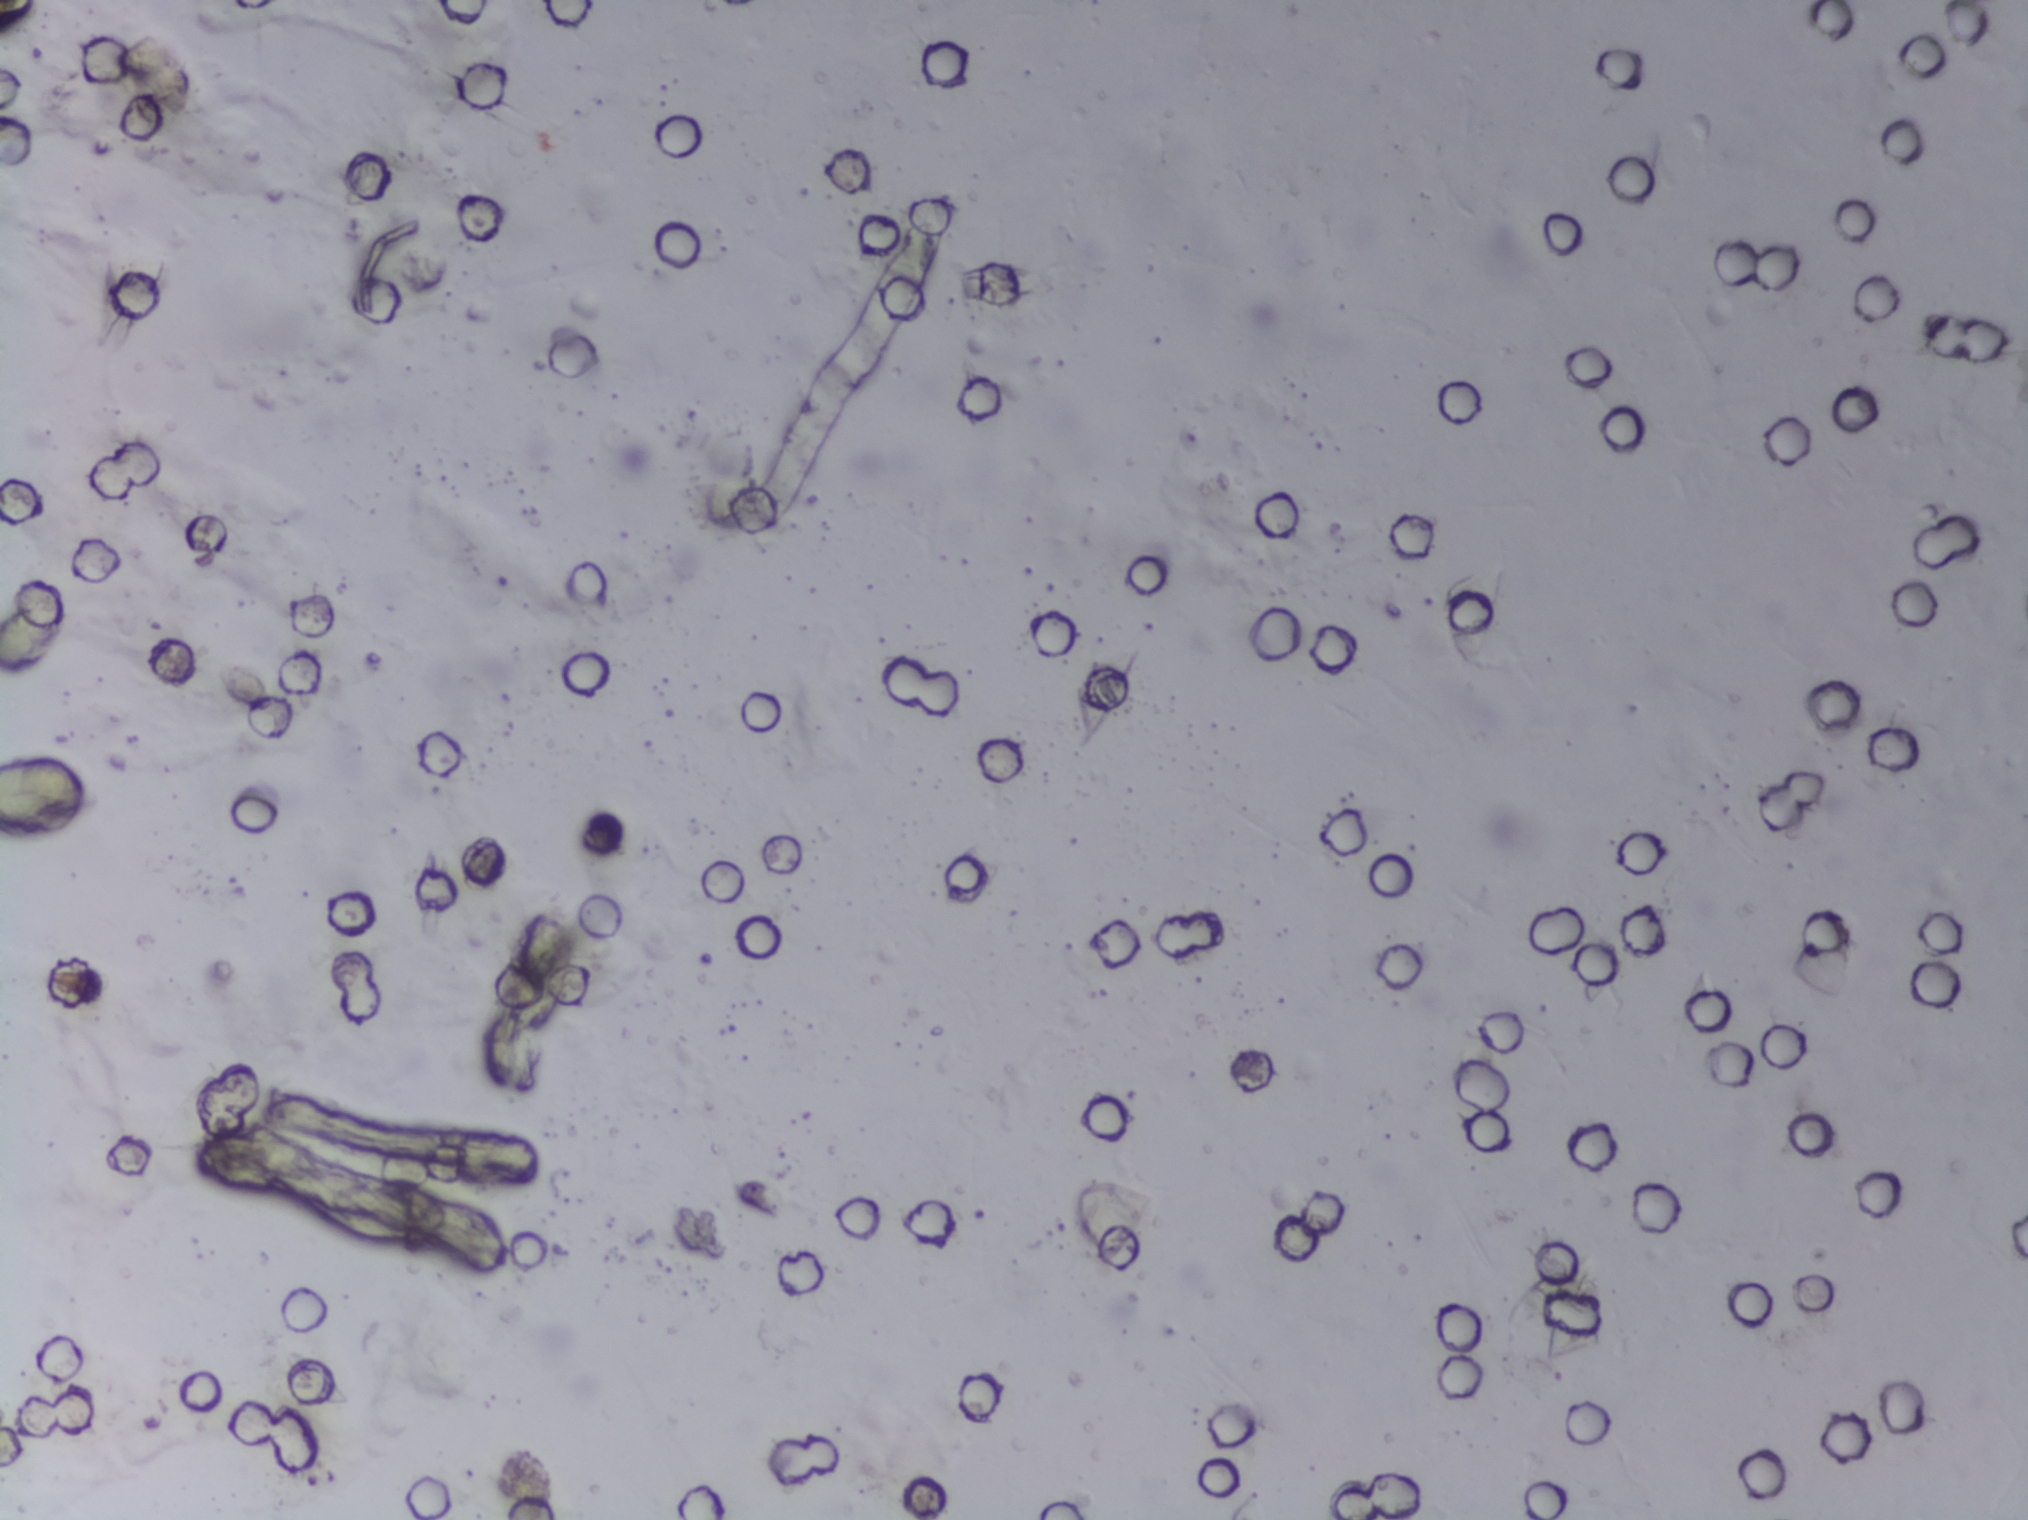
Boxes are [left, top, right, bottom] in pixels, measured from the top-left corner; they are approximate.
No Schistosoma egg is outlined in this image's expert annotation.
Urine filtration membrane under a 4× objective, photographed by an automated digital microscope.